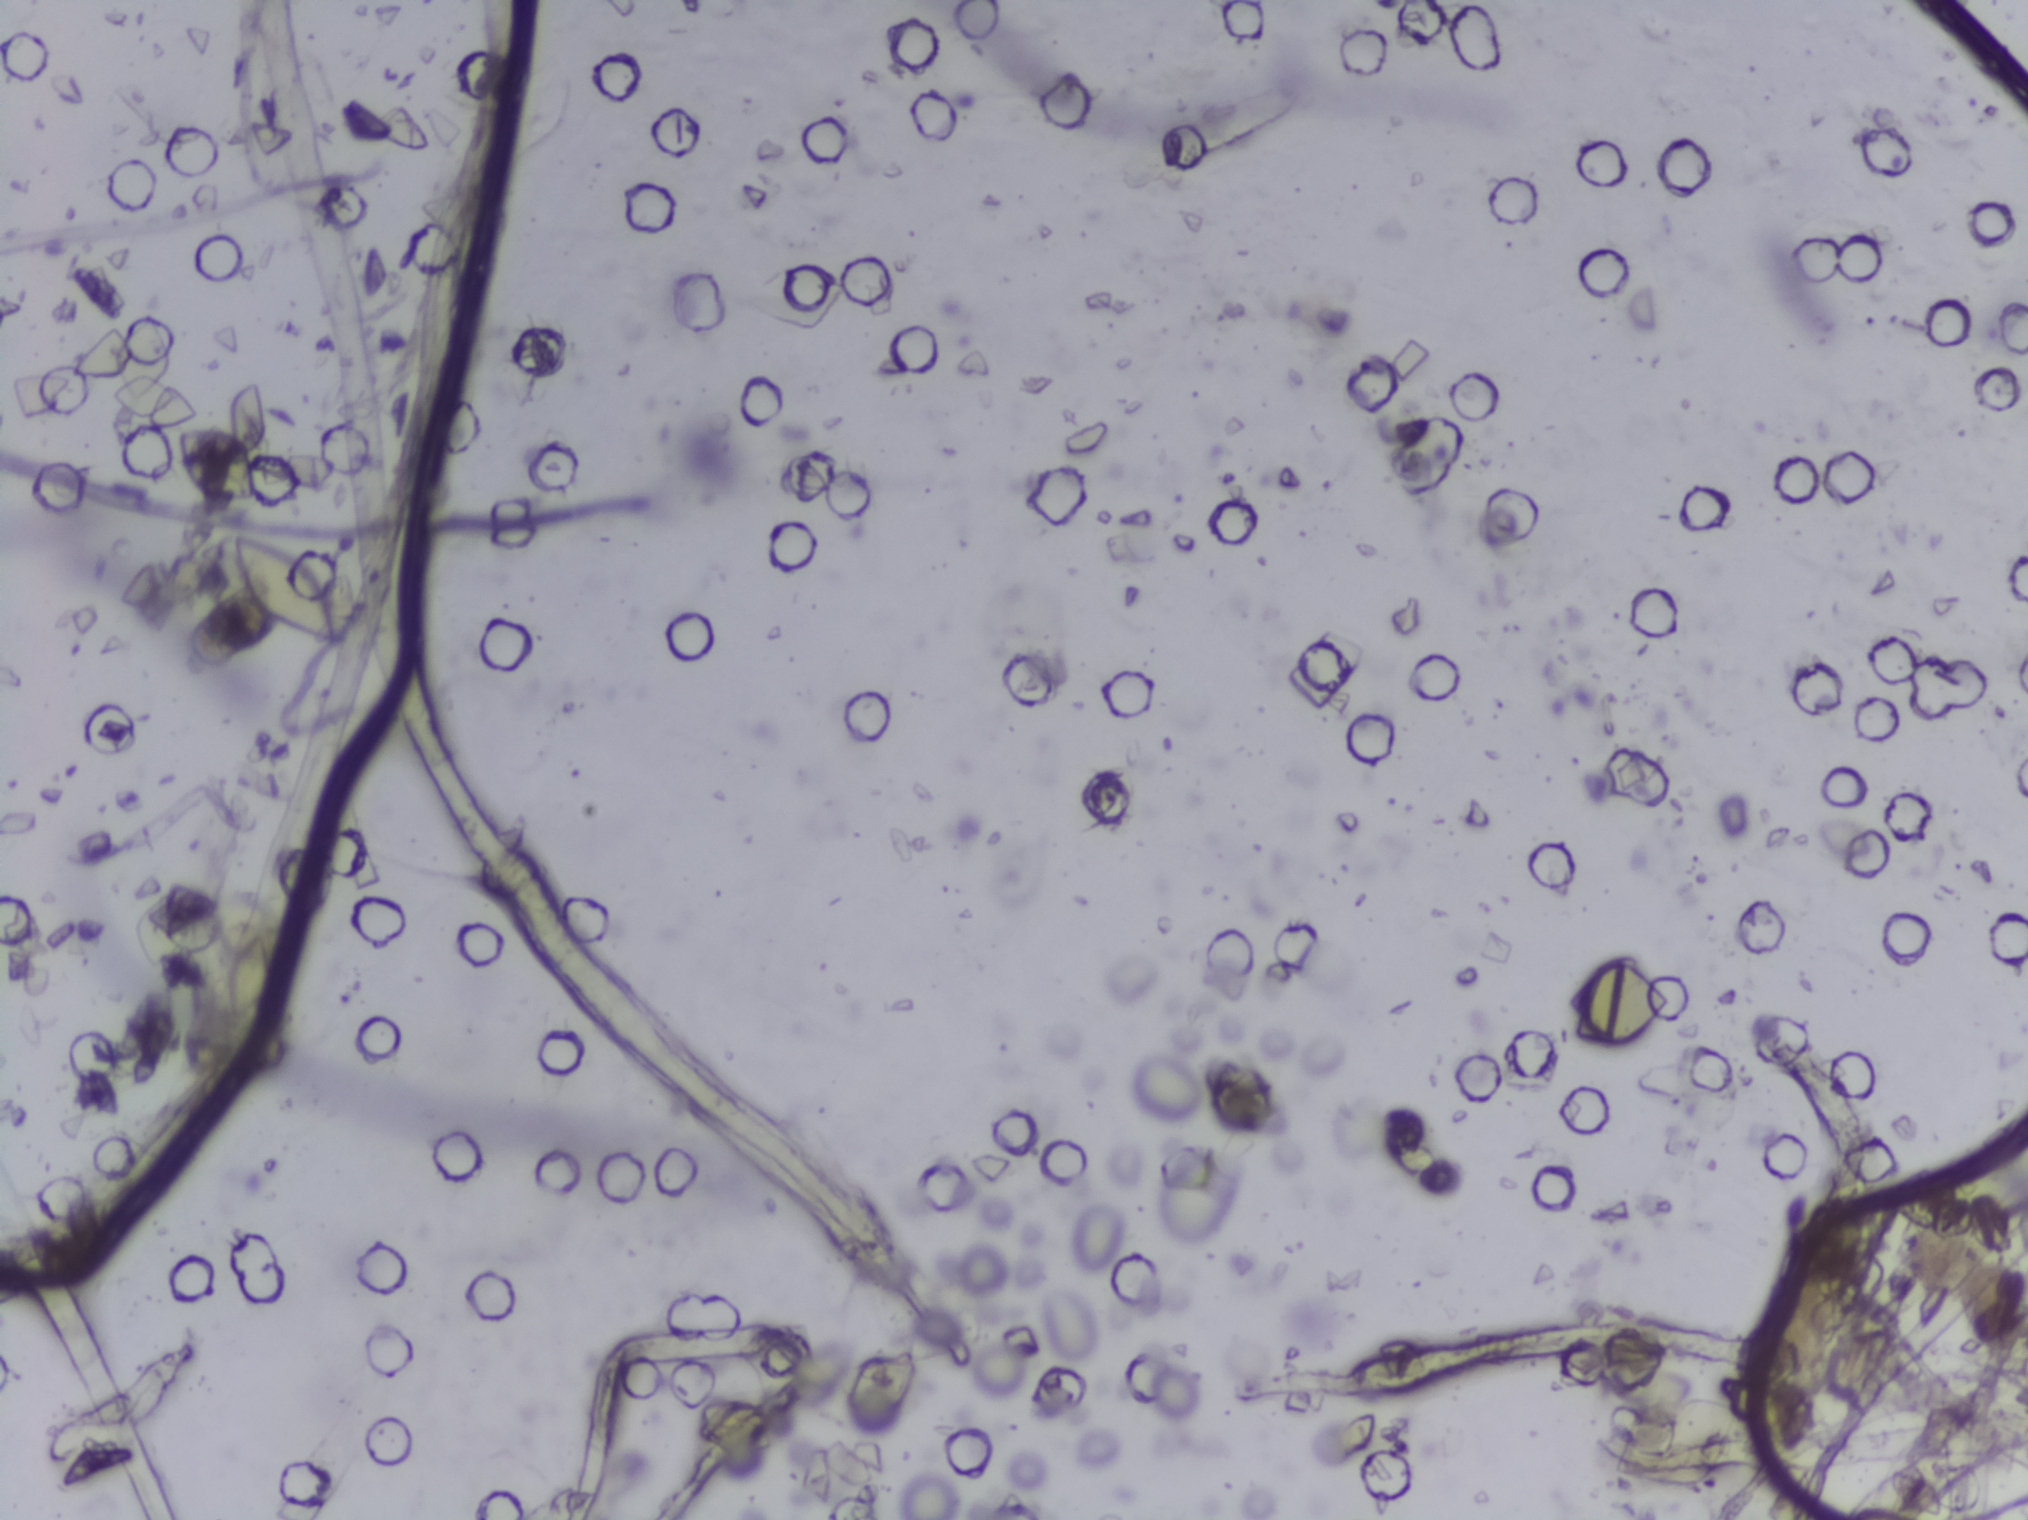
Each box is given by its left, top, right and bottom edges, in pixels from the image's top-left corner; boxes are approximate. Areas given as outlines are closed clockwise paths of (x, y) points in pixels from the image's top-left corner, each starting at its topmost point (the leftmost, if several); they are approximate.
No Schistosoma egg is outlined in this image's expert annotation.
Urine filter membrane photographed through a 4× microscope objective. Field of view: about 1.5 mm wide and 1.1 mm high.